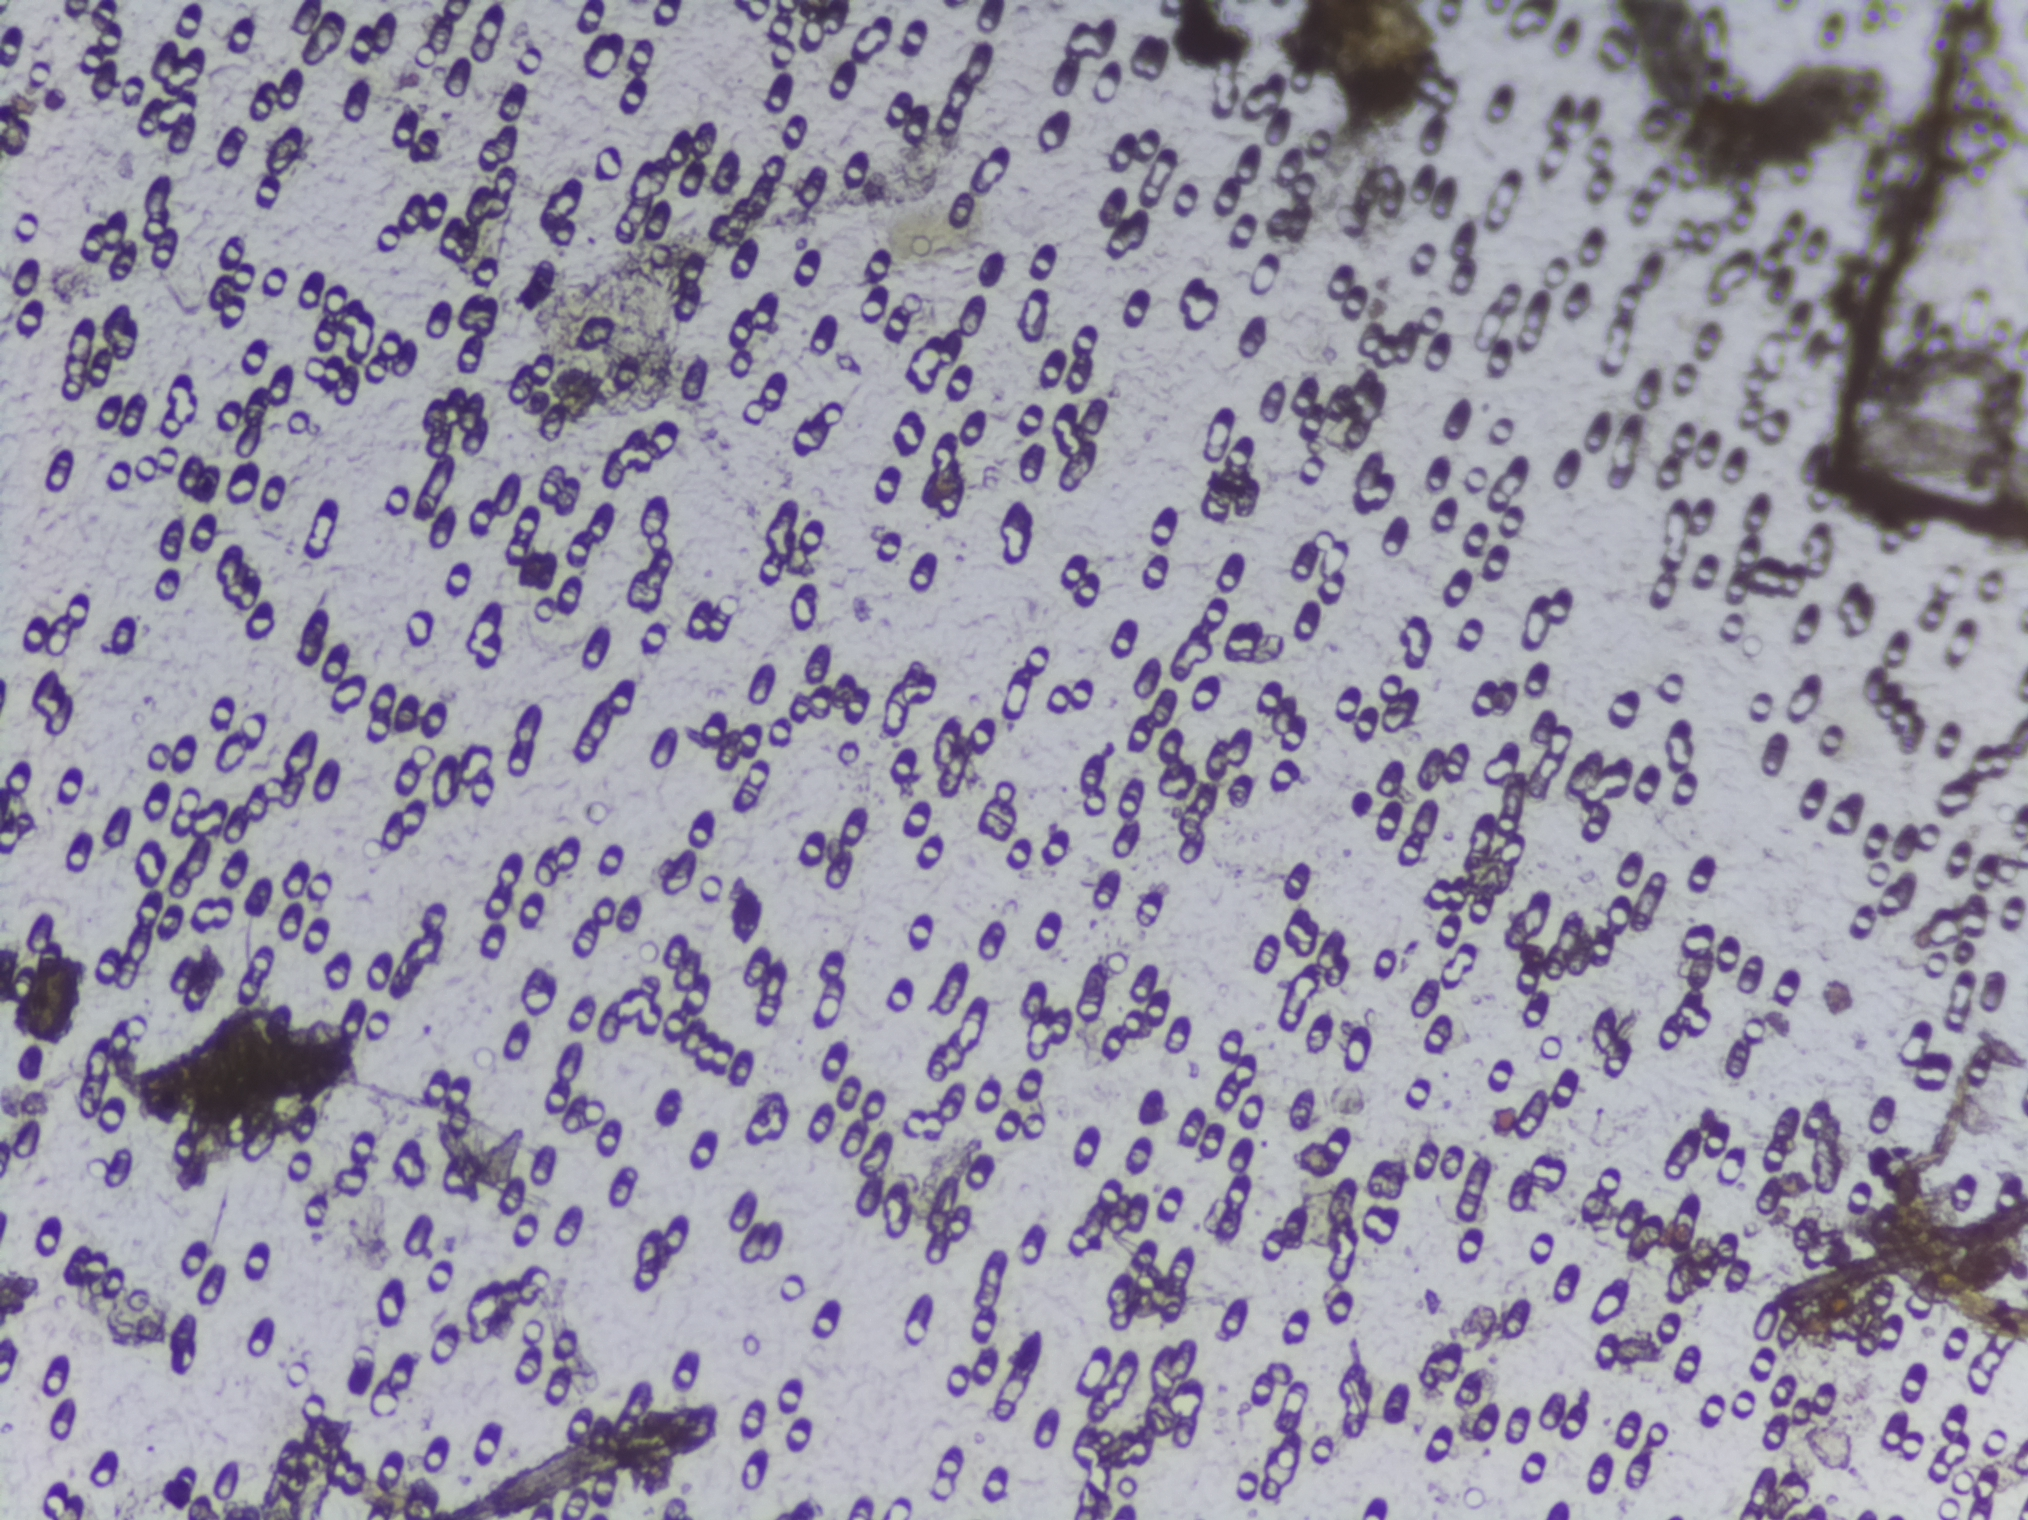
Urine filtration membrane under a 4× objective, photographed by an automated digital microscope. The field of view is about 1.5 mm × 1.1 mm.
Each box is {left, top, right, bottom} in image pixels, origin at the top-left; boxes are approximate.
Schistosoma eggs: none outlined.